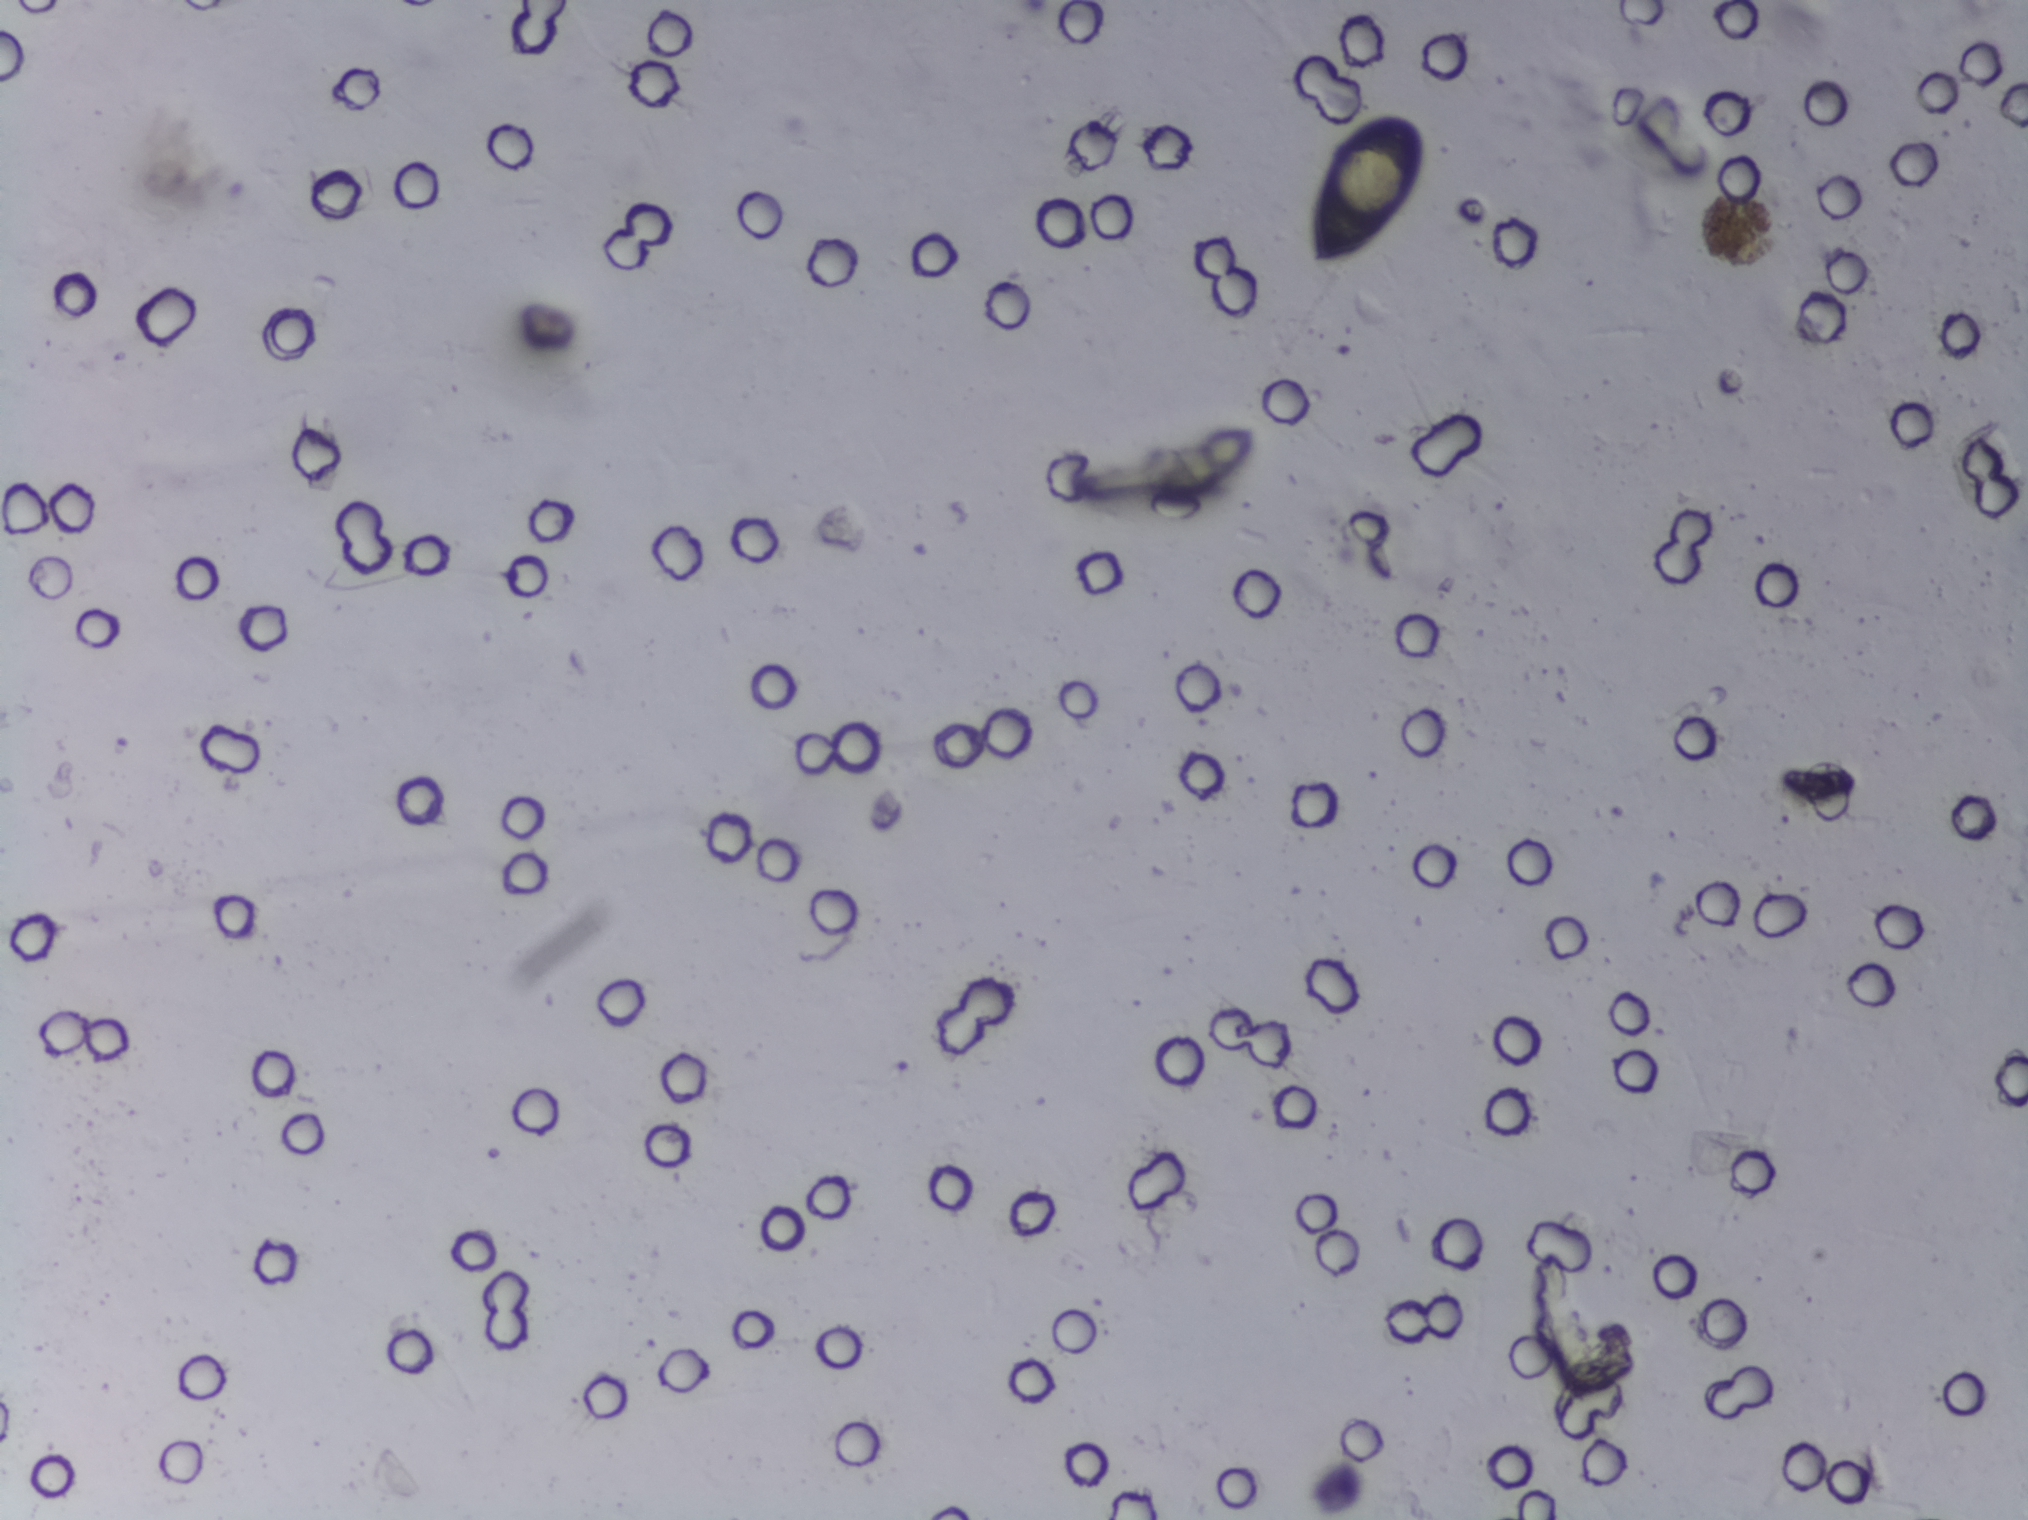
Microscope photograph (4× objective) of a membrane that a urine sample was filtered through.
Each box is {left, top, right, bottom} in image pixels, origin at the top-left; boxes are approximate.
Schistosoma eggs are outlined in one area of this image: {1297, 98, 1436, 274}. Eggs that touch can end up inside the same outlined area. Any one outlined egg may, rarely, be S. mansoni rather than S. haematobium.